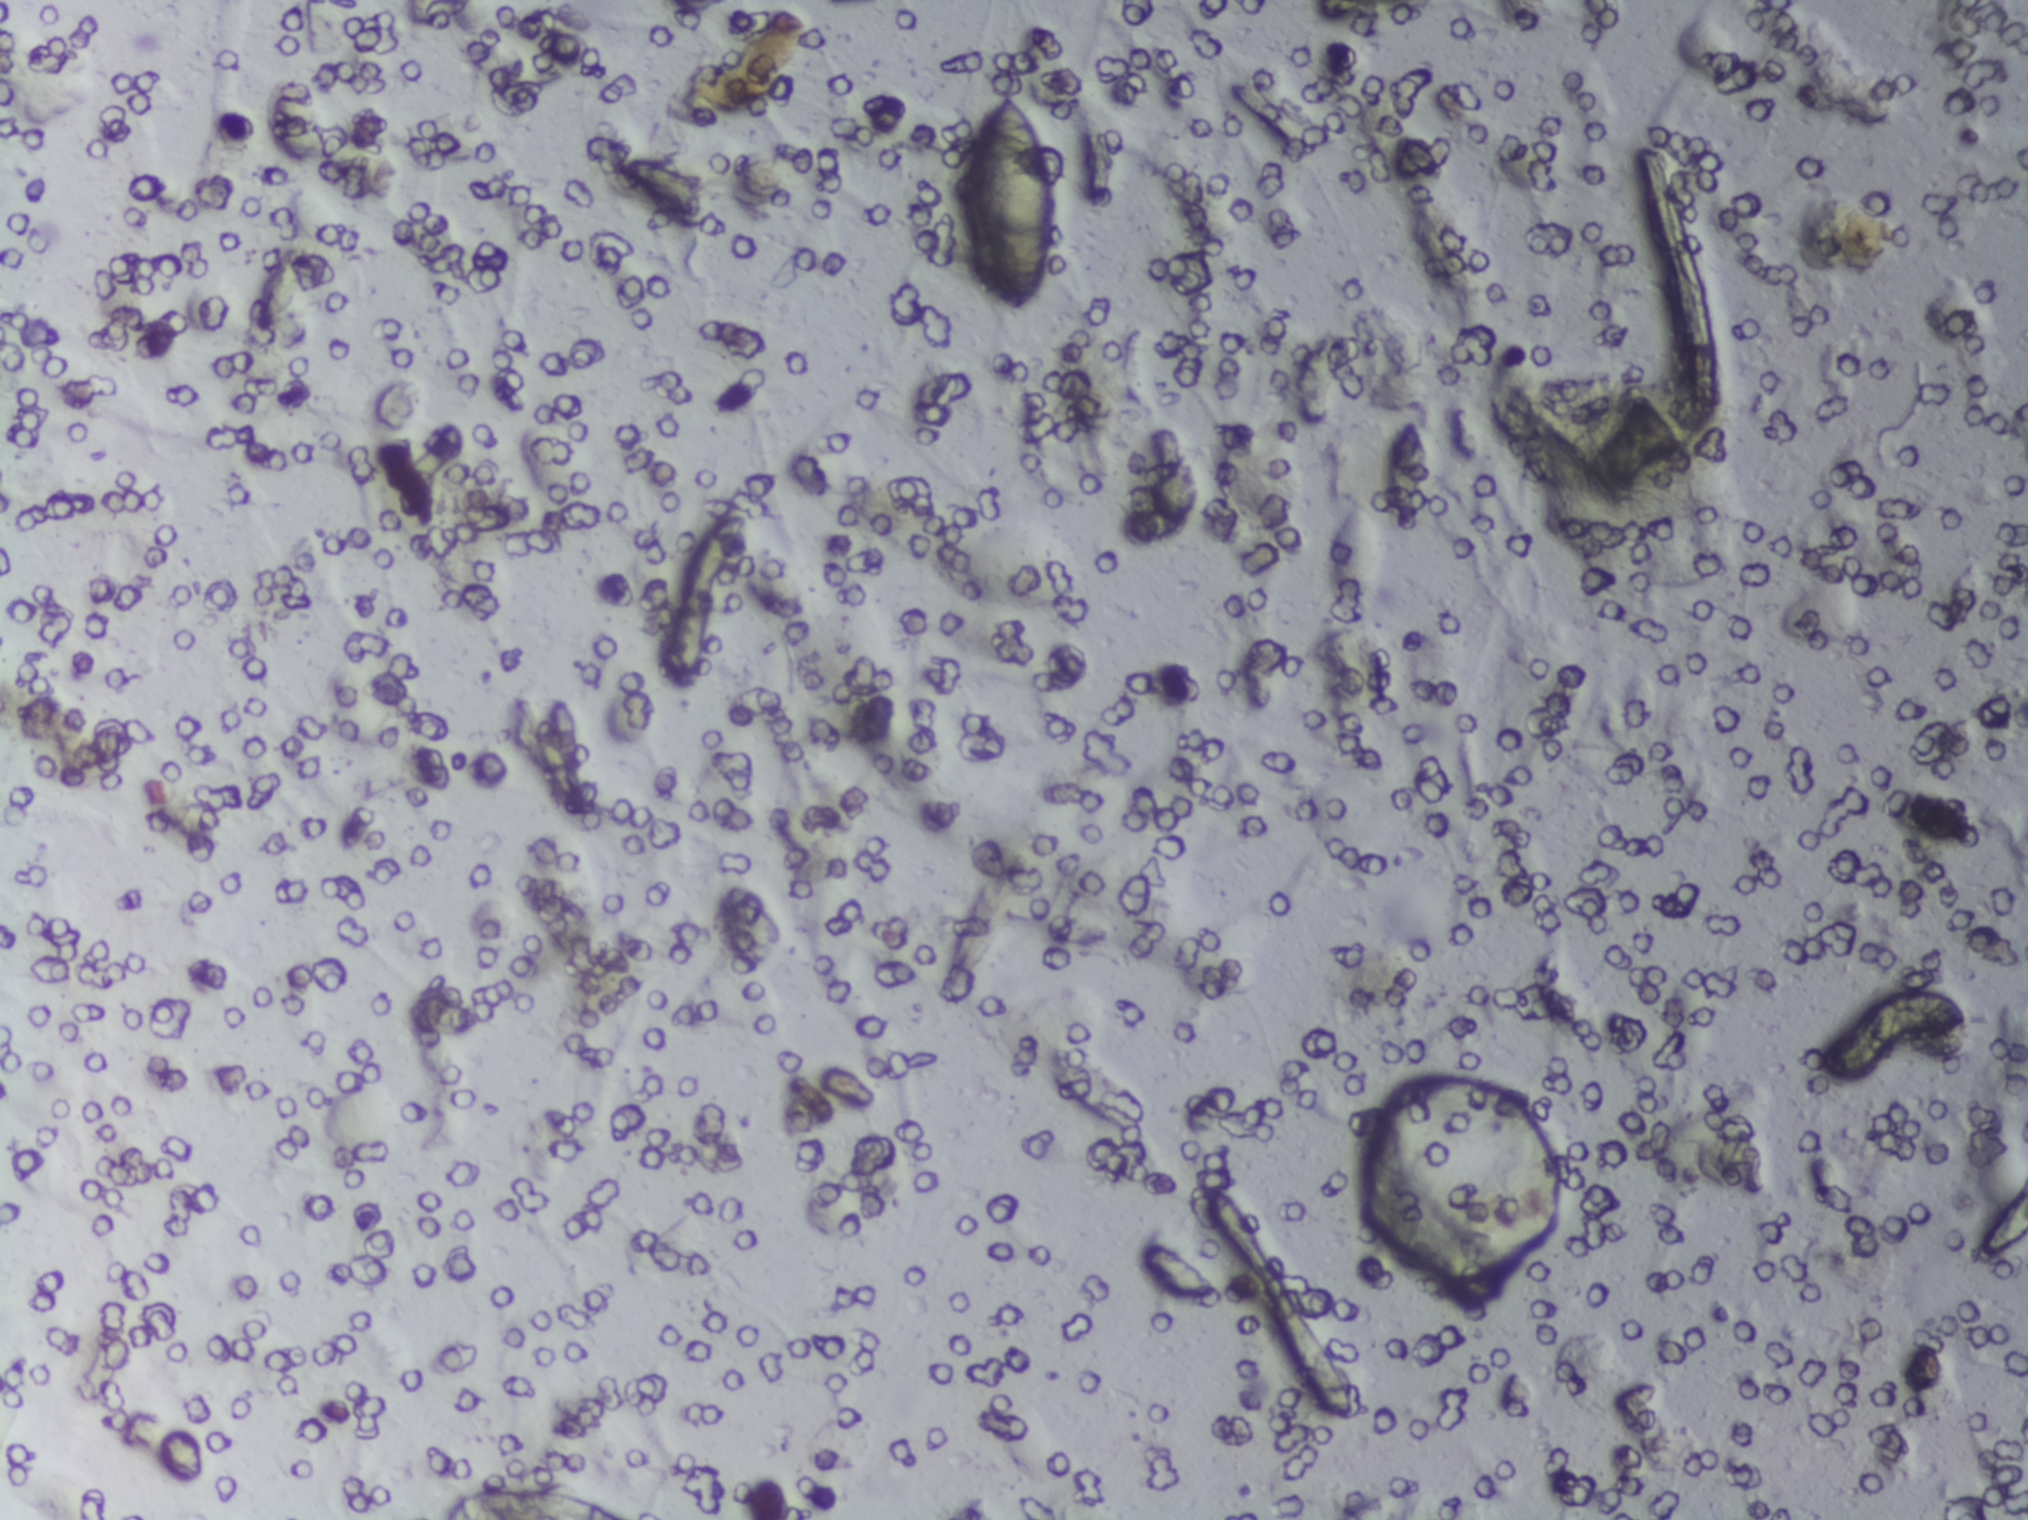
Photomicrograph of a urine filtration membrane, 4× objective.
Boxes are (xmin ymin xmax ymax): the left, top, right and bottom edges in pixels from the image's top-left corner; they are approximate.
Schistosoma eggs, outlined areas: (xmin=955 ymin=87 xmax=1057 ymax=313). An outlined area can hold more than one egg. A marked egg may occasionally be S. mansoni rather than S. haematobium.